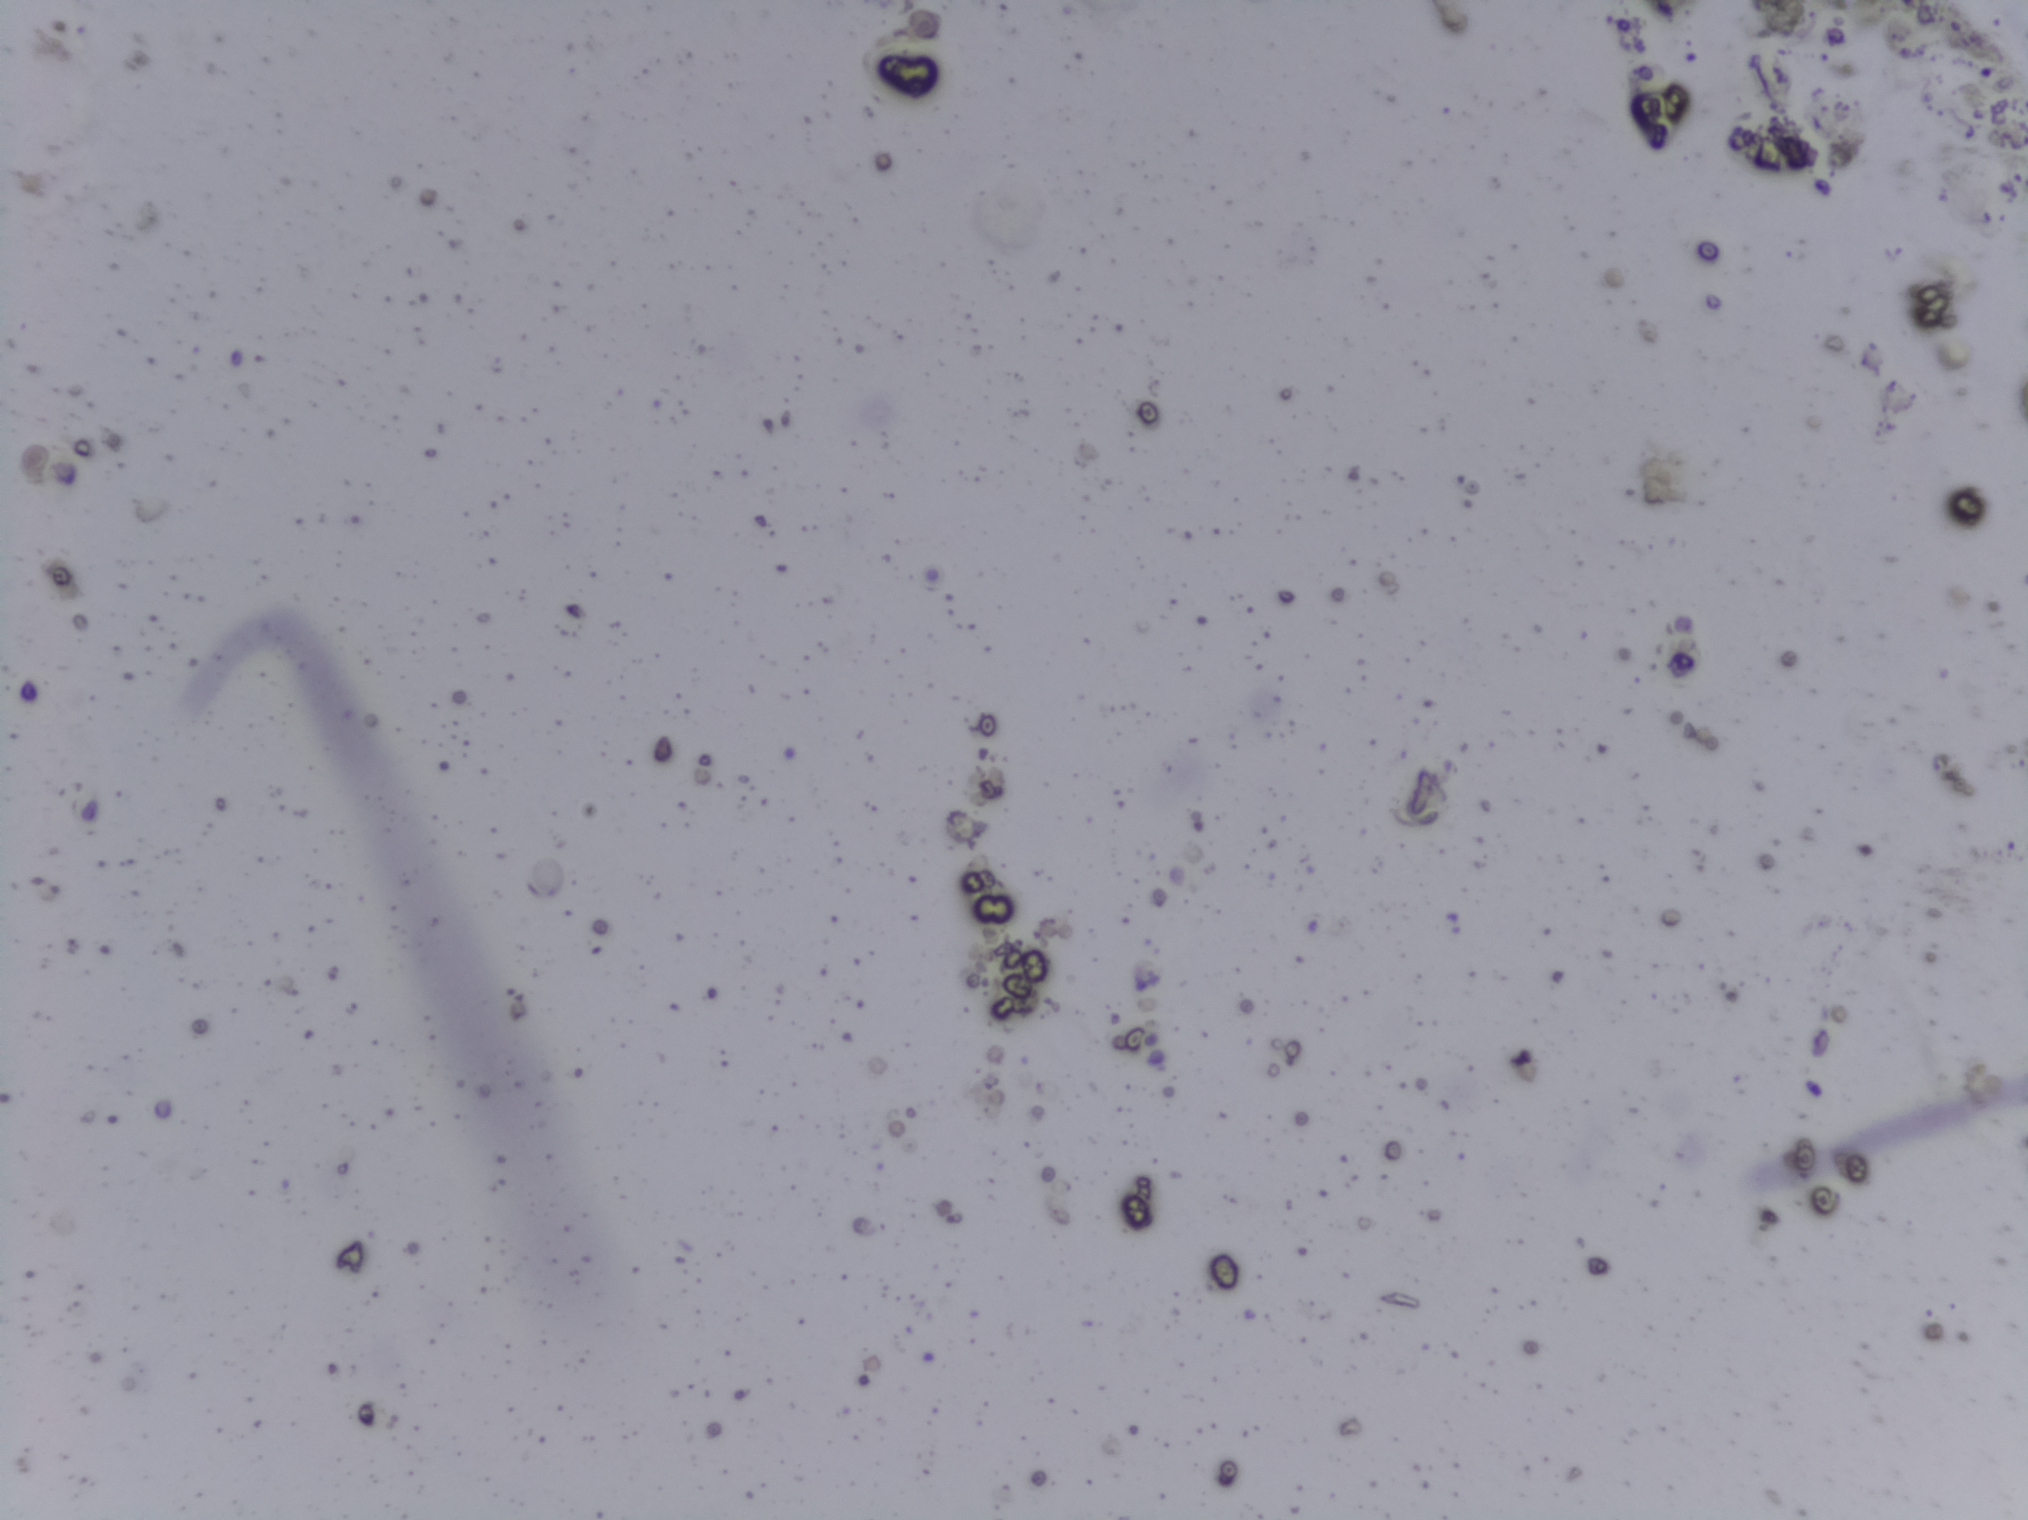
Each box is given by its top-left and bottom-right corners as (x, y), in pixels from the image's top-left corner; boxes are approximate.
The expert annotation outlines no Schistosoma egg in this image.
Urine filtration membrane under a 4× objective, photographed by an automated digital microscope. Field of view: about 1.5 mm wide and 1.1 mm high.